Urine filtration membrane under a 4× objective, photographed by an automated digital microscope.
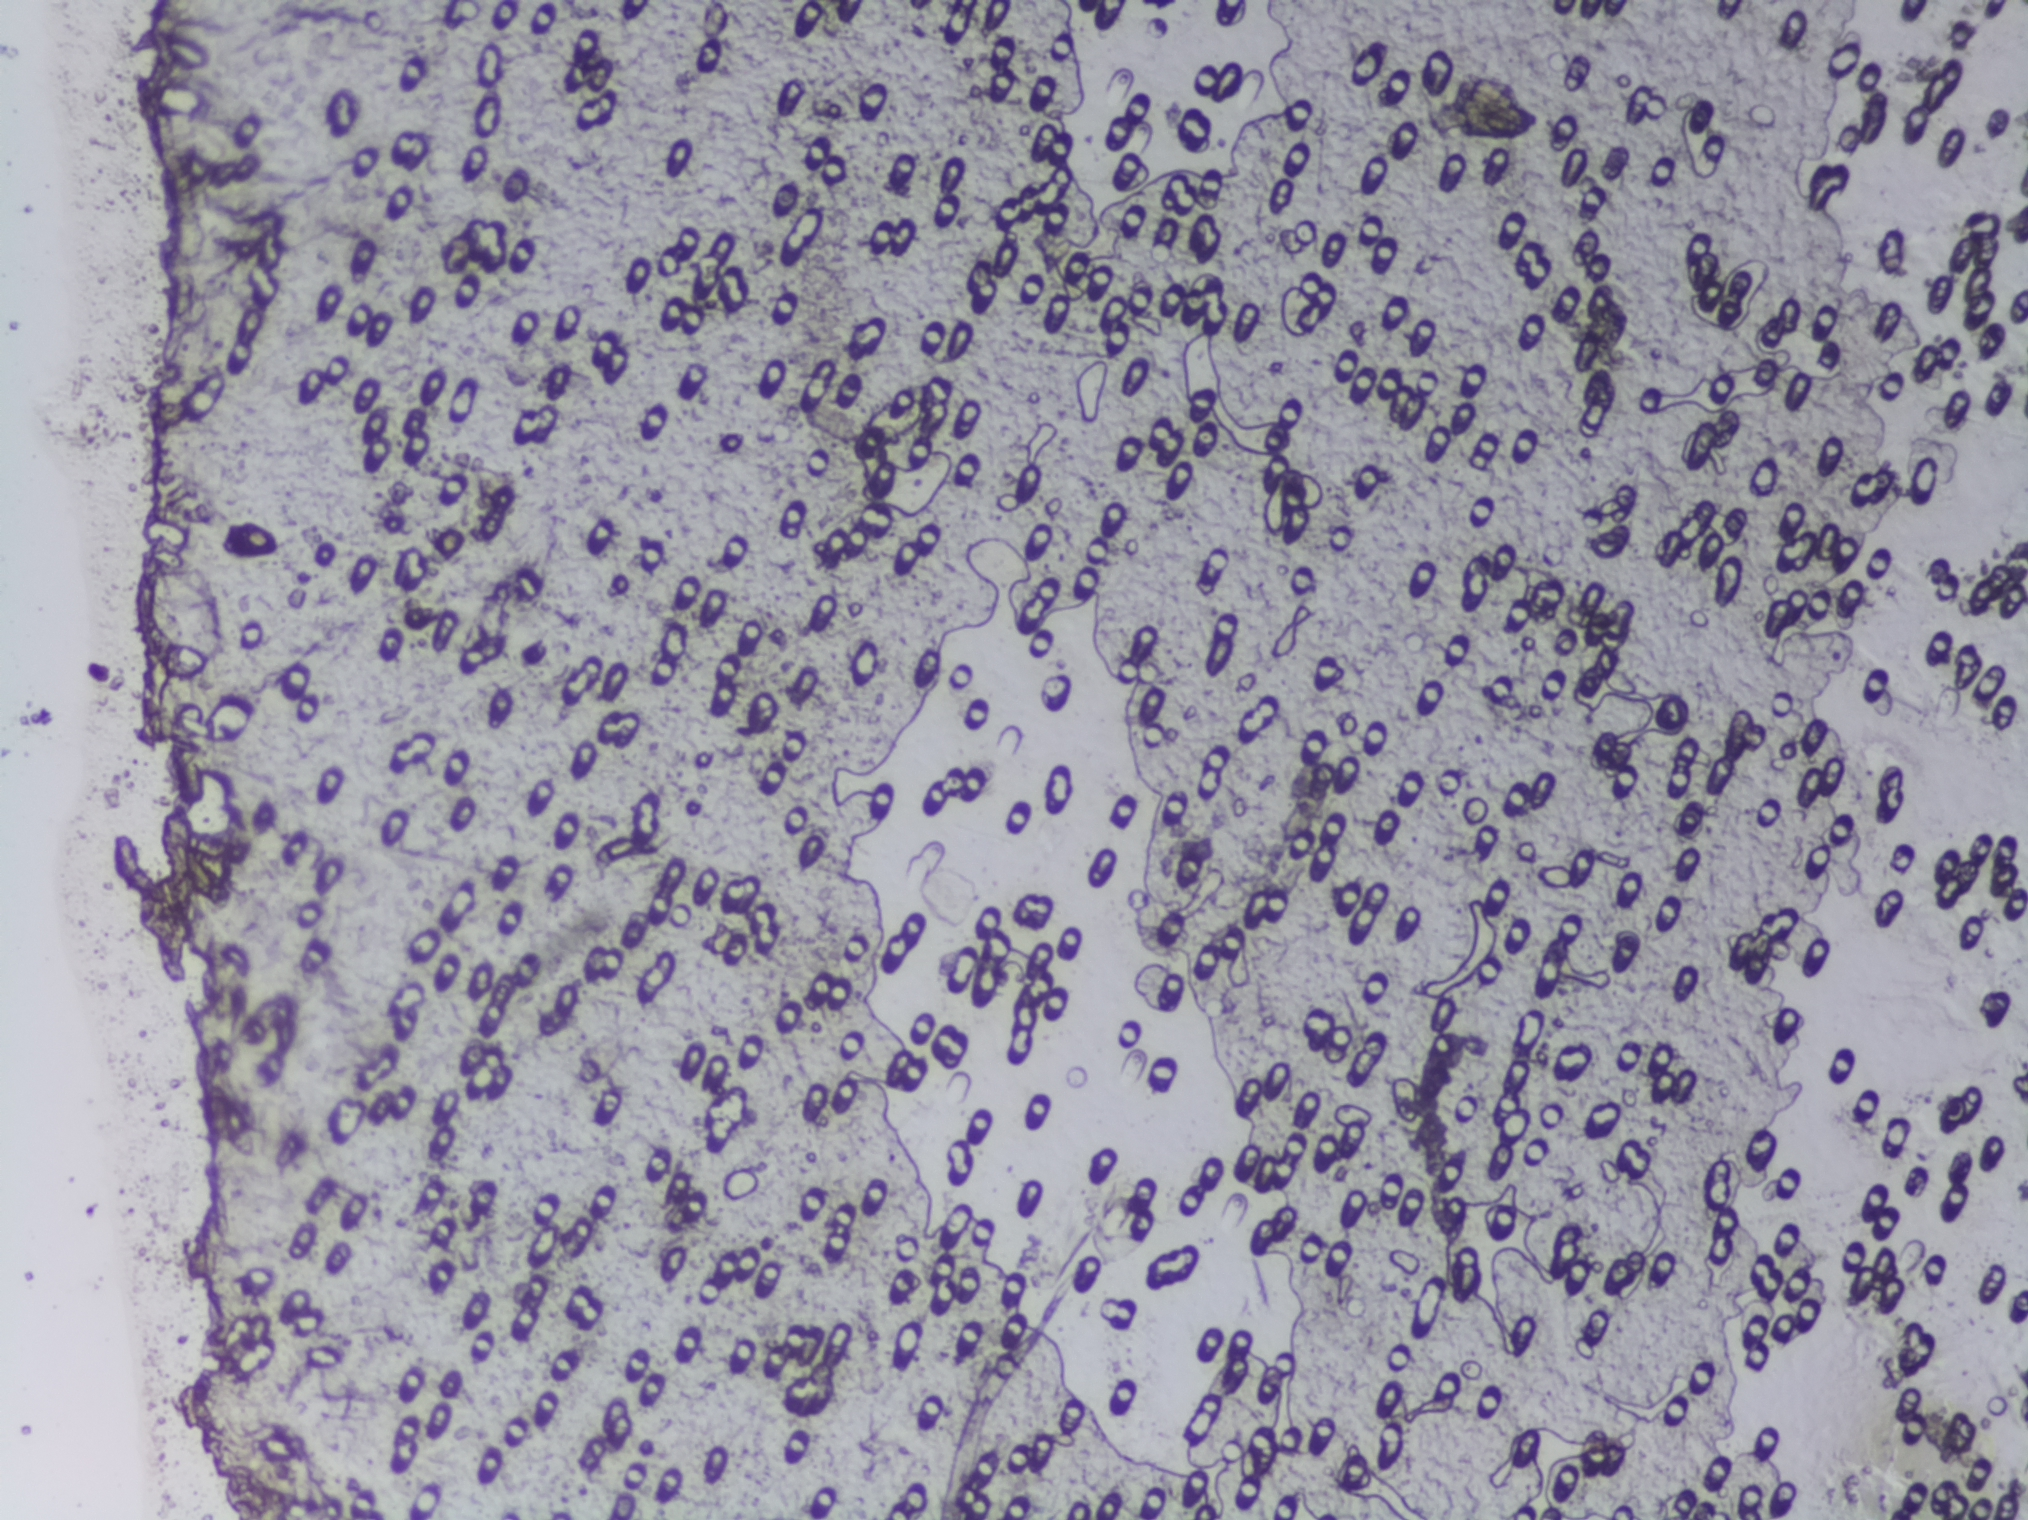
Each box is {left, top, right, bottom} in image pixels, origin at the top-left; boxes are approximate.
No Schistosoma egg is outlined in this image's expert annotation.